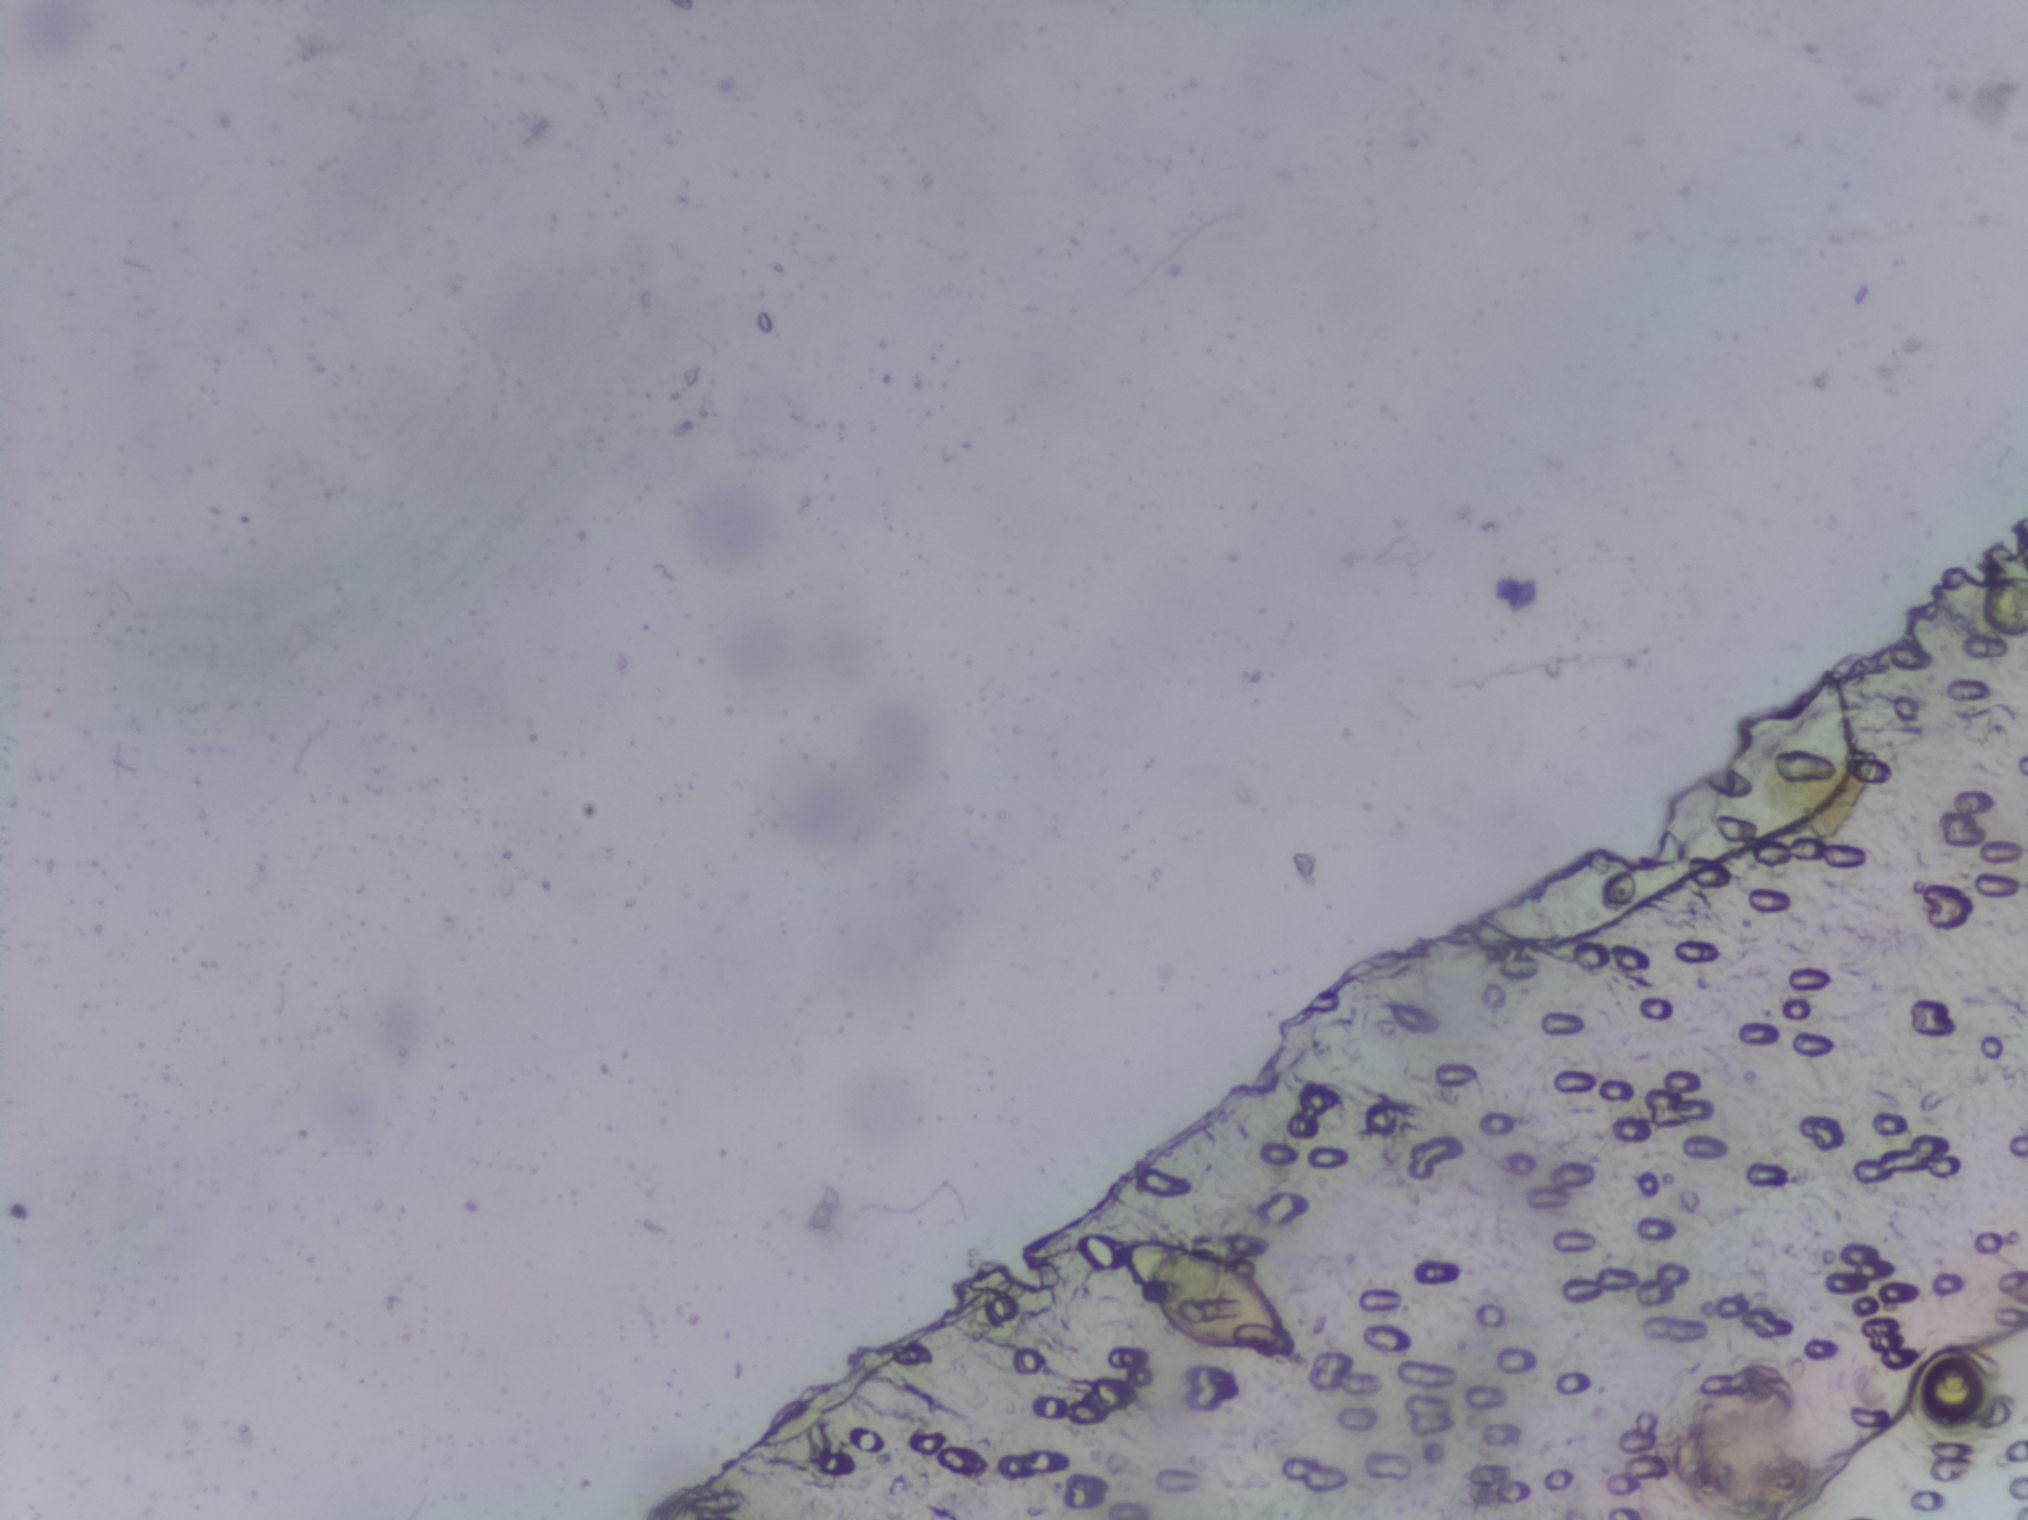
Urine filter membrane photographed through a 4× microscope objective.
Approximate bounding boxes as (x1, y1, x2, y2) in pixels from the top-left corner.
Schistosoma eggs, outlined areas: (1117, 1231, 1304, 1362). A single outlined area may contain several eggs.